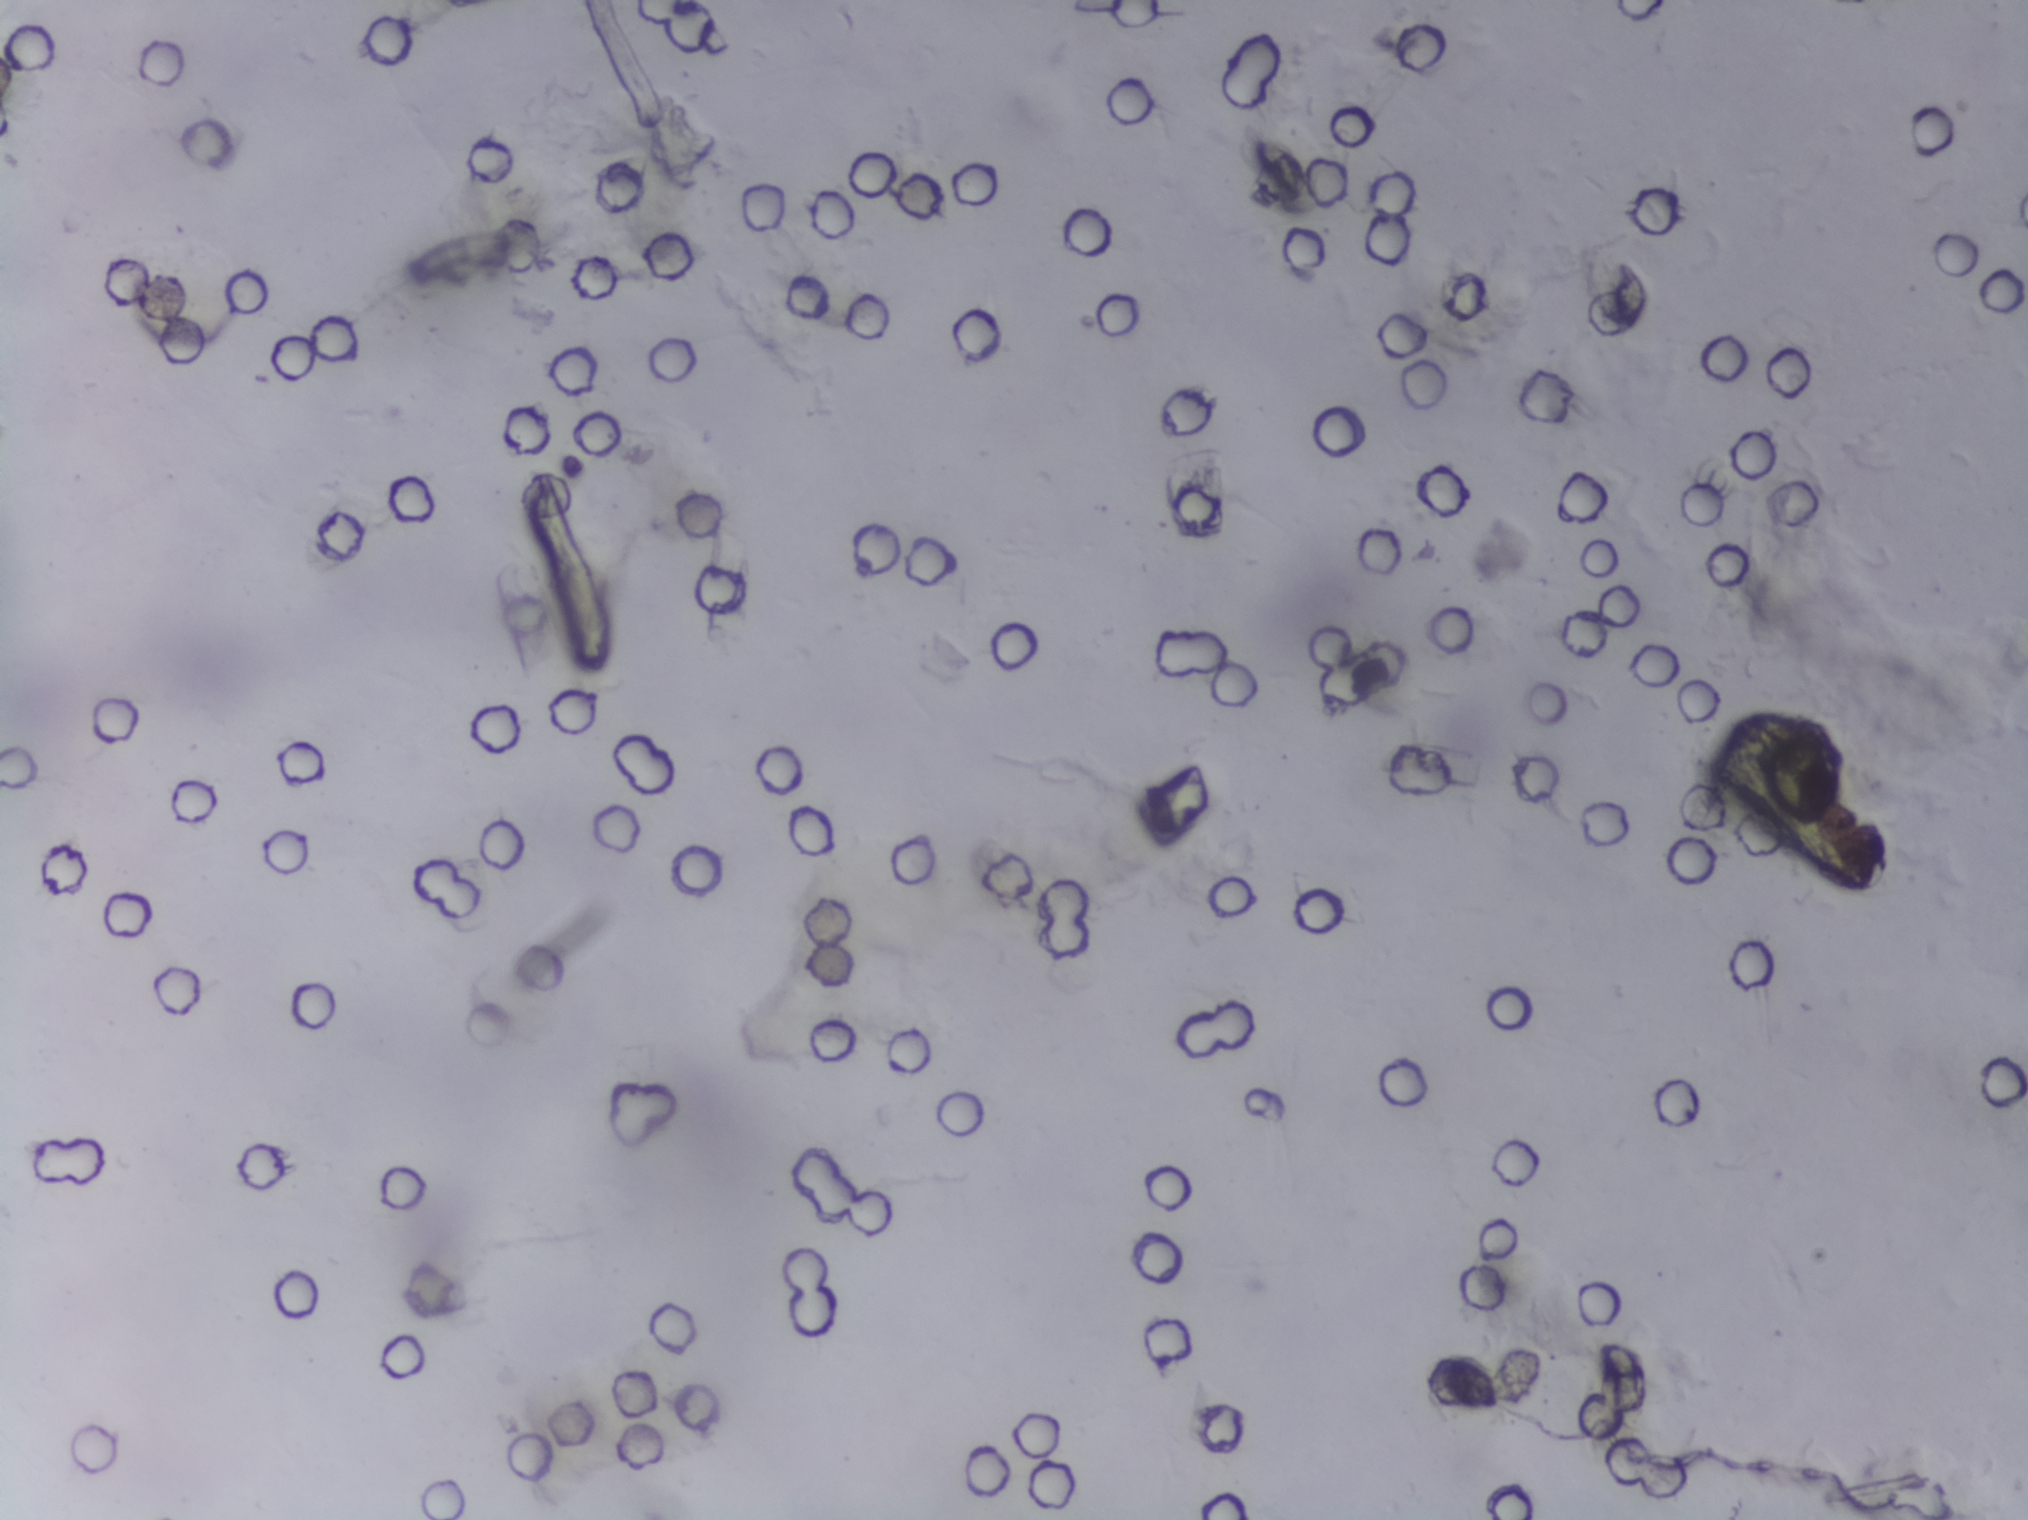
Photomicrograph of a urine filtration membrane, 4× objective. The image covers about 1.5 × 1.1 mm of the membrane.
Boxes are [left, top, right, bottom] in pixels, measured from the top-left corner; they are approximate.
No area of this image was outlined as a Schistosoma egg.